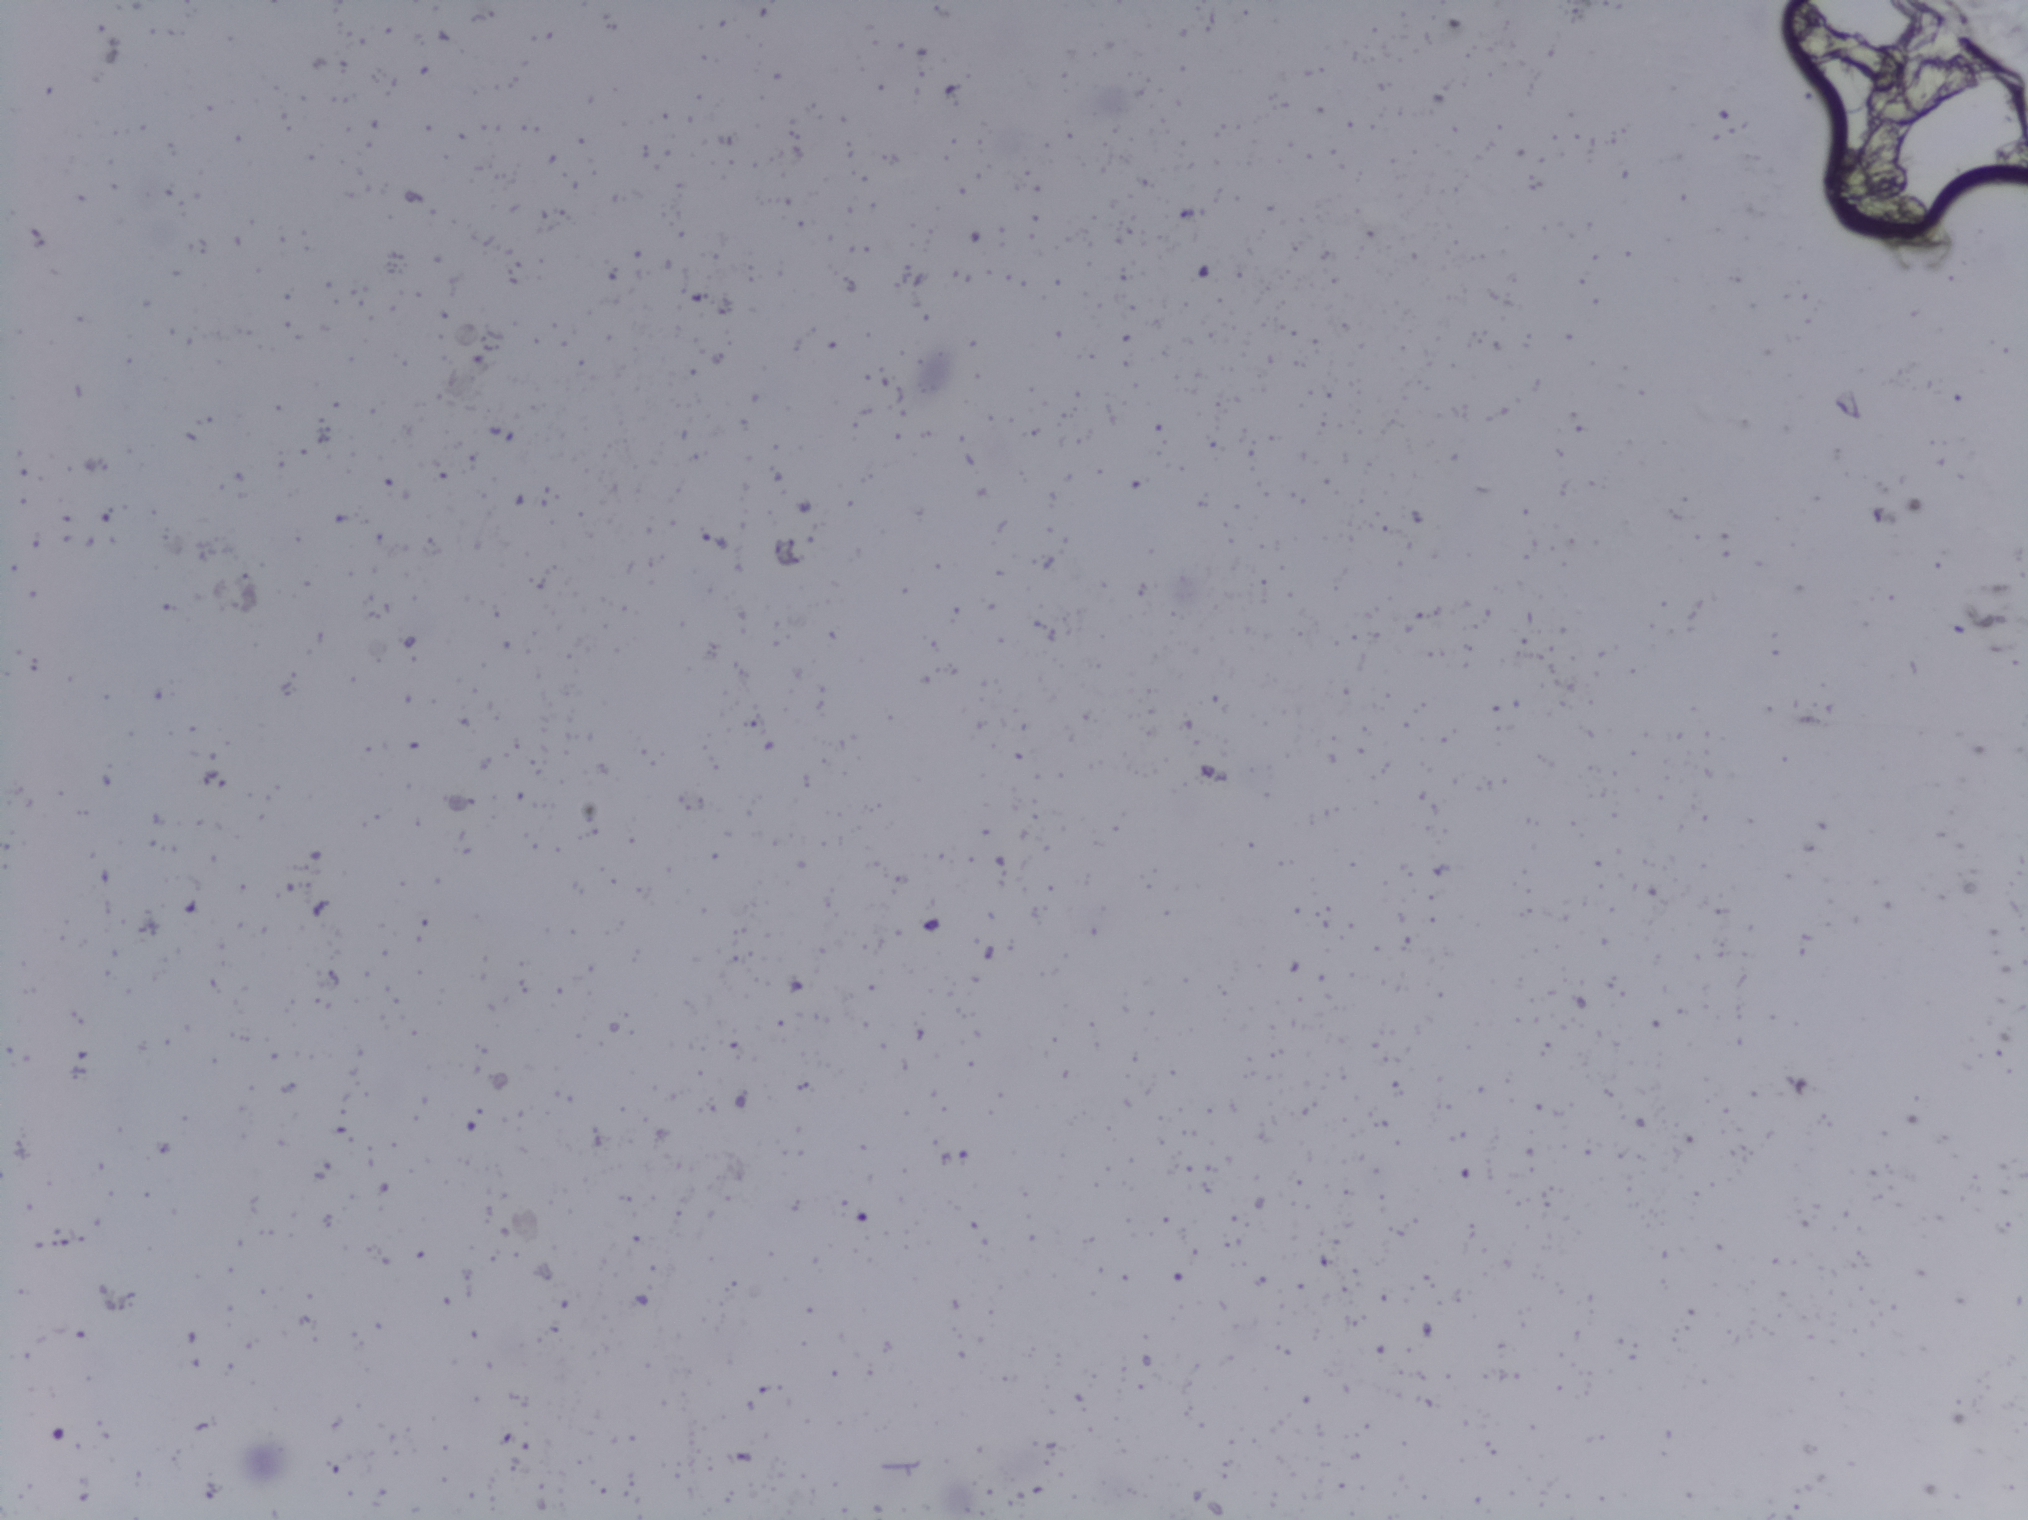
One field of view of a urine filter membrane, 4× objective, 2028 × 1520 pixels. The field of view is about 1.5 mm × 1.1 mm.
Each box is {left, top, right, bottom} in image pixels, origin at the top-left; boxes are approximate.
The expert annotation outlines no Schistosoma egg in this image.